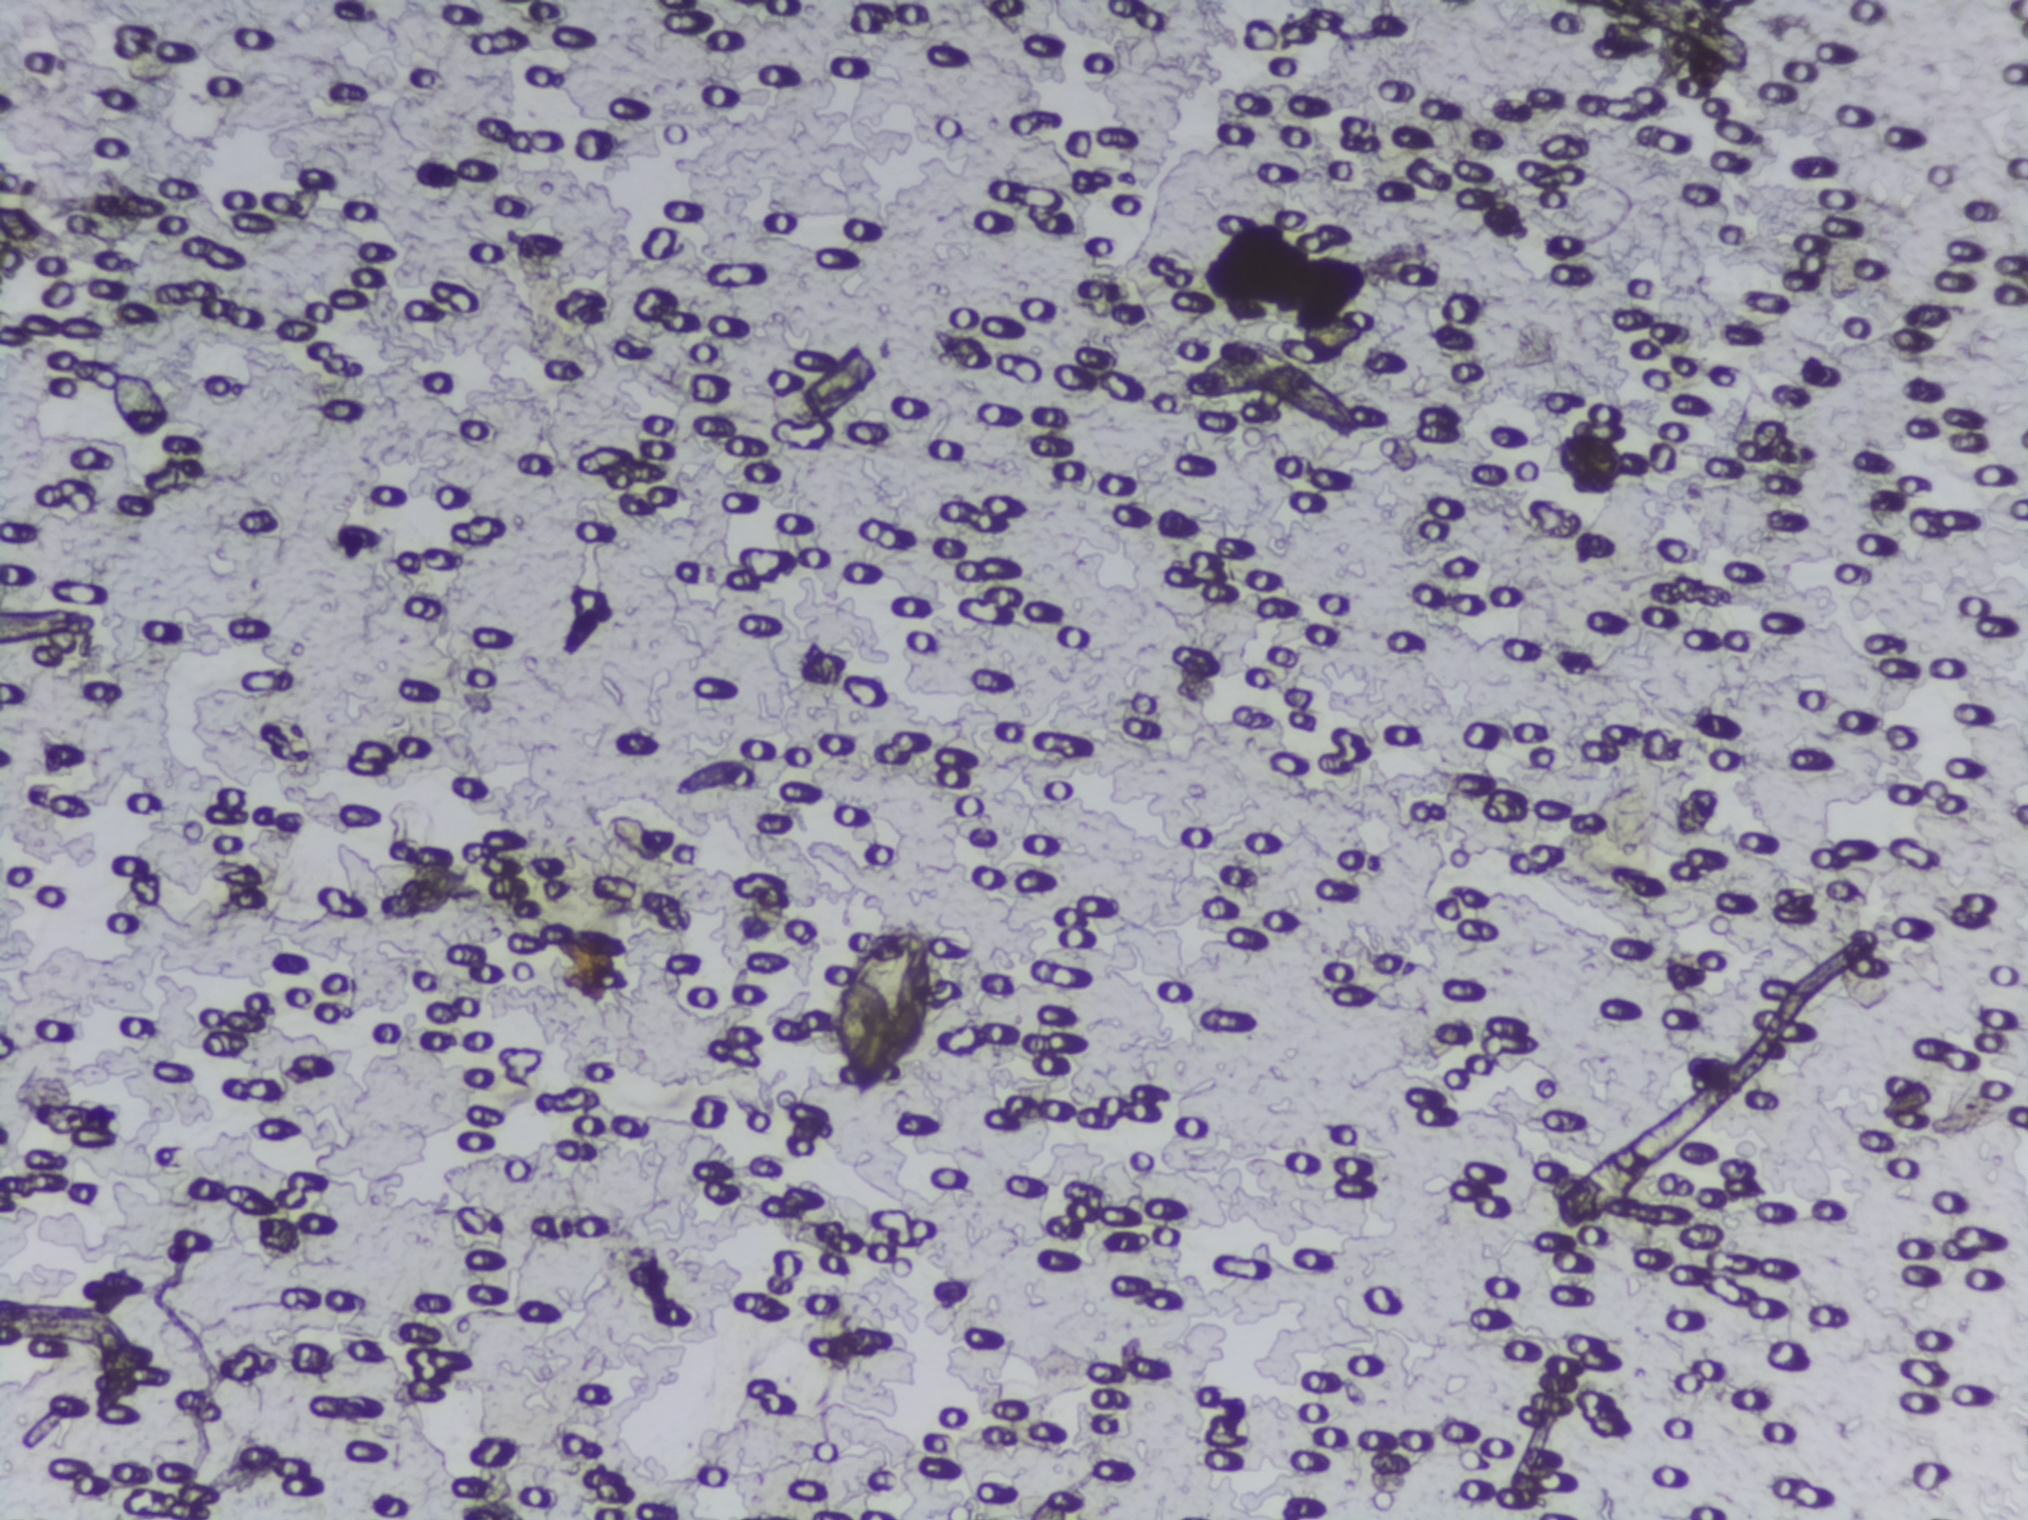
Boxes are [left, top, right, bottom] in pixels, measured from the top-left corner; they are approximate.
One area of this image is outlined as Schistosoma eggs: [827, 907, 955, 1107]. Marked pixels, not the box around them: about 0.6% of the image. An outlined area can hold more than one egg. Any one outlined egg may, rarely, be S. mansoni rather than S. haematobium.
Photomicrograph of a urine filtration membrane, 4× objective.